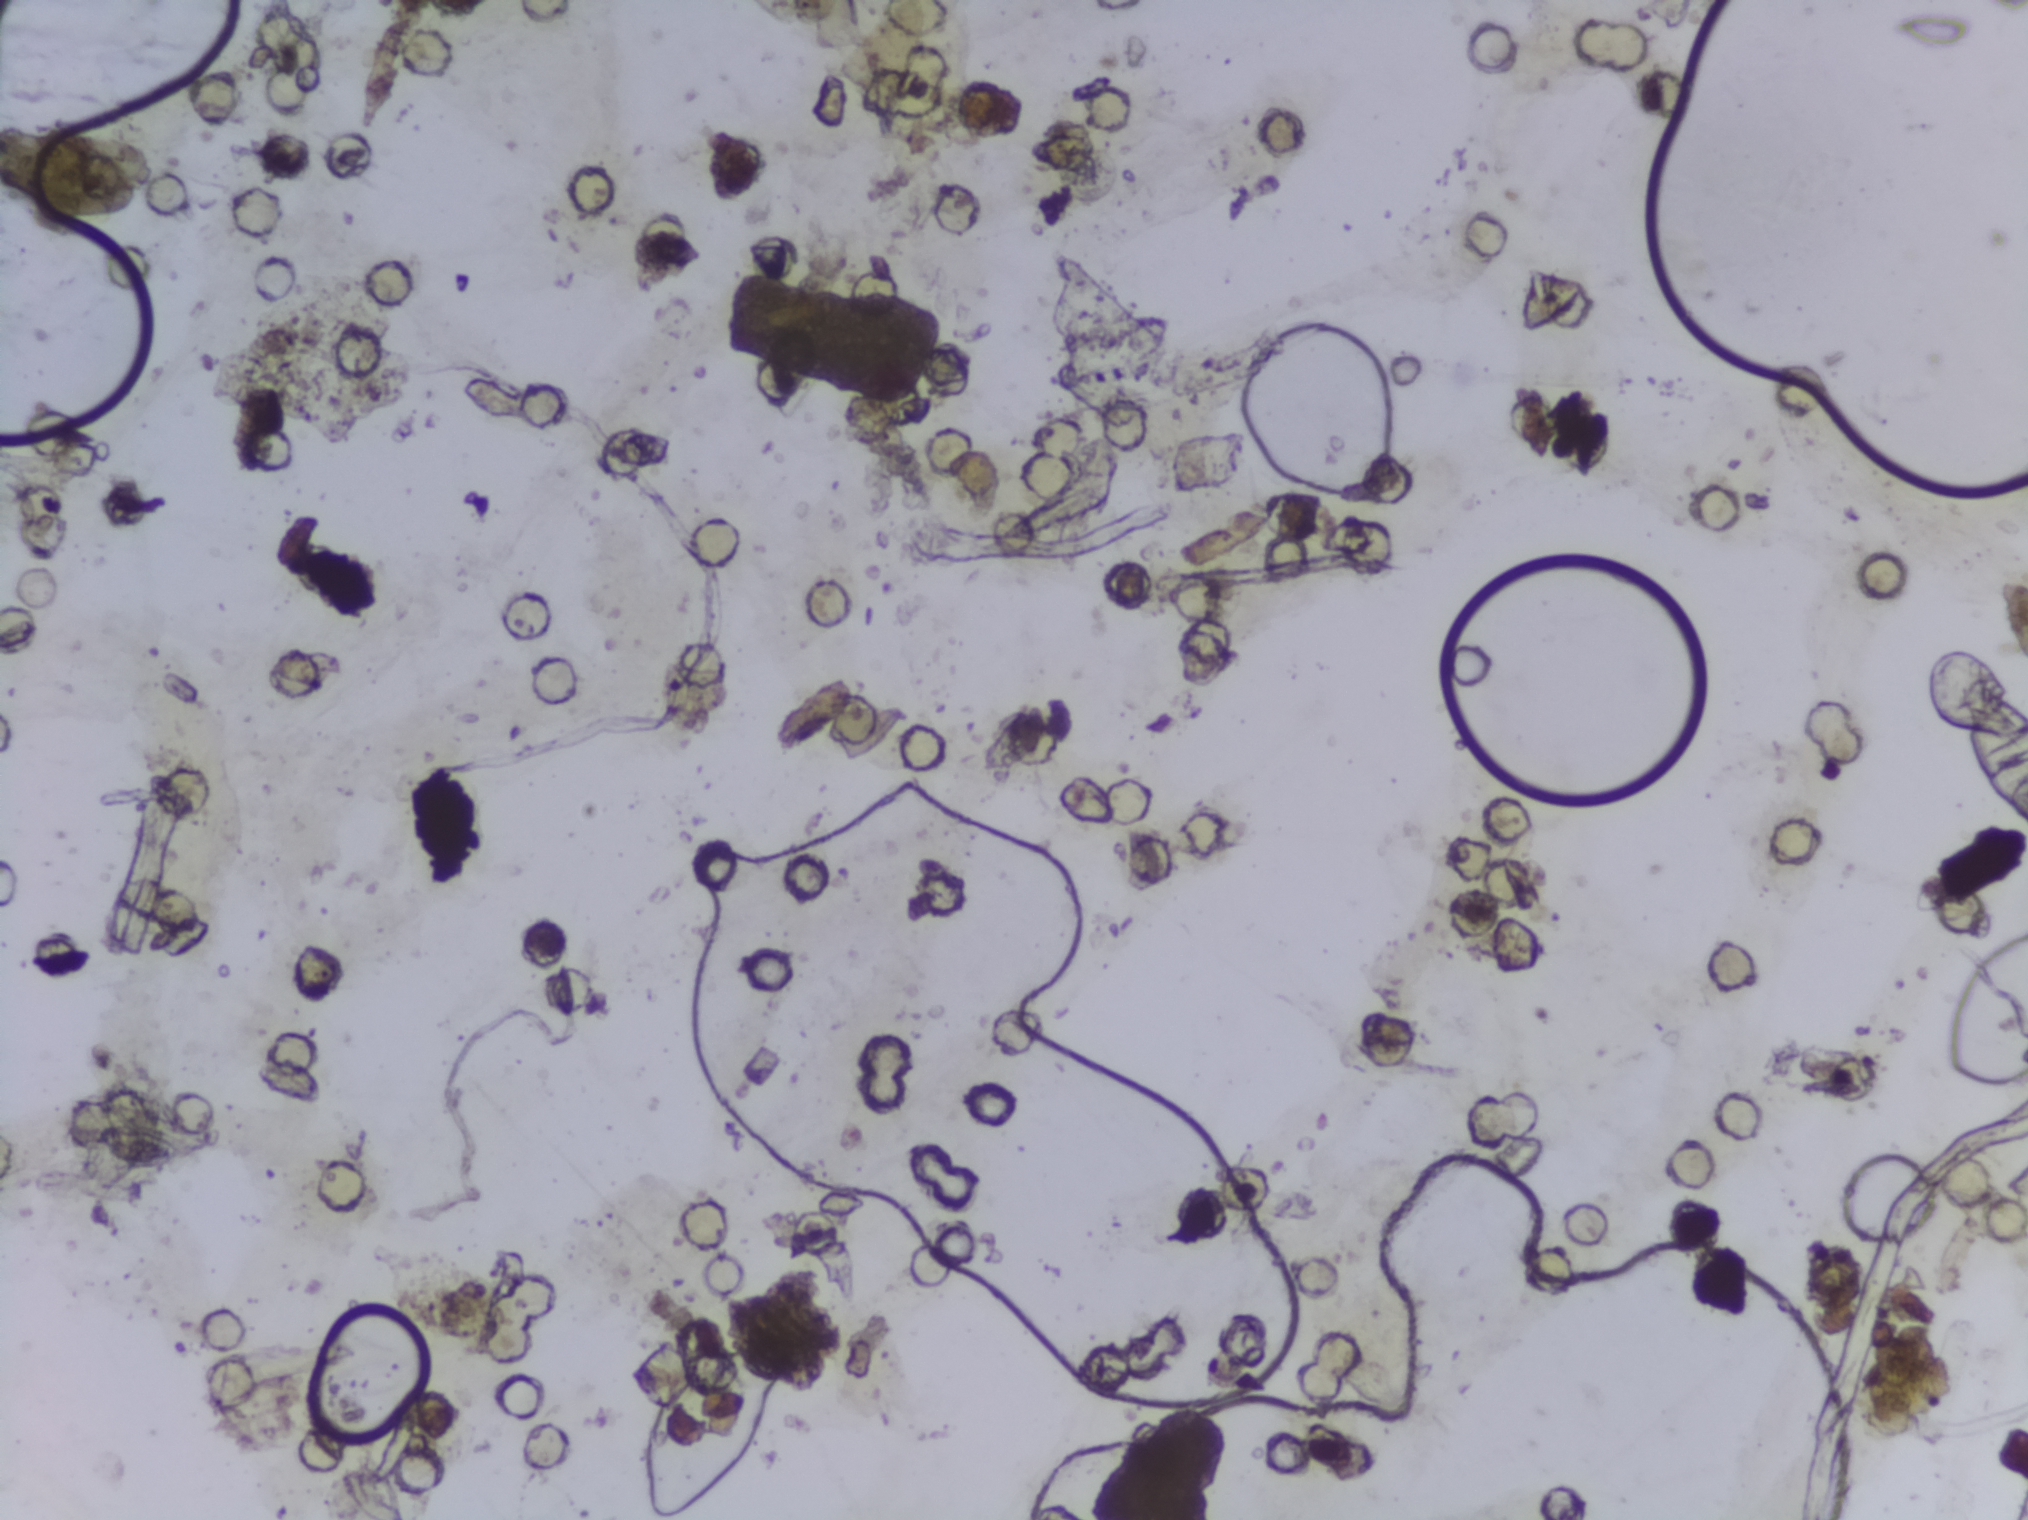
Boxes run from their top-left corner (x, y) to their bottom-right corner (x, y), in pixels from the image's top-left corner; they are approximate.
Schistosoma eggs are outlined in two areas of this image, listed from left to right: (0, 123) to (142, 227) (reaching the left edge of the frame) and (1957, 679) to (2027, 822) (reaching the right edge of the frame). An outlined area can hold more than one egg.
Urine filter membrane photographed through a 4× microscope objective. Field of view: about 1.5 mm wide and 1.1 mm high.